Urine filter membrane photographed through a 4× microscope objective. Field of view: about 1.5 mm wide and 1.1 mm high.
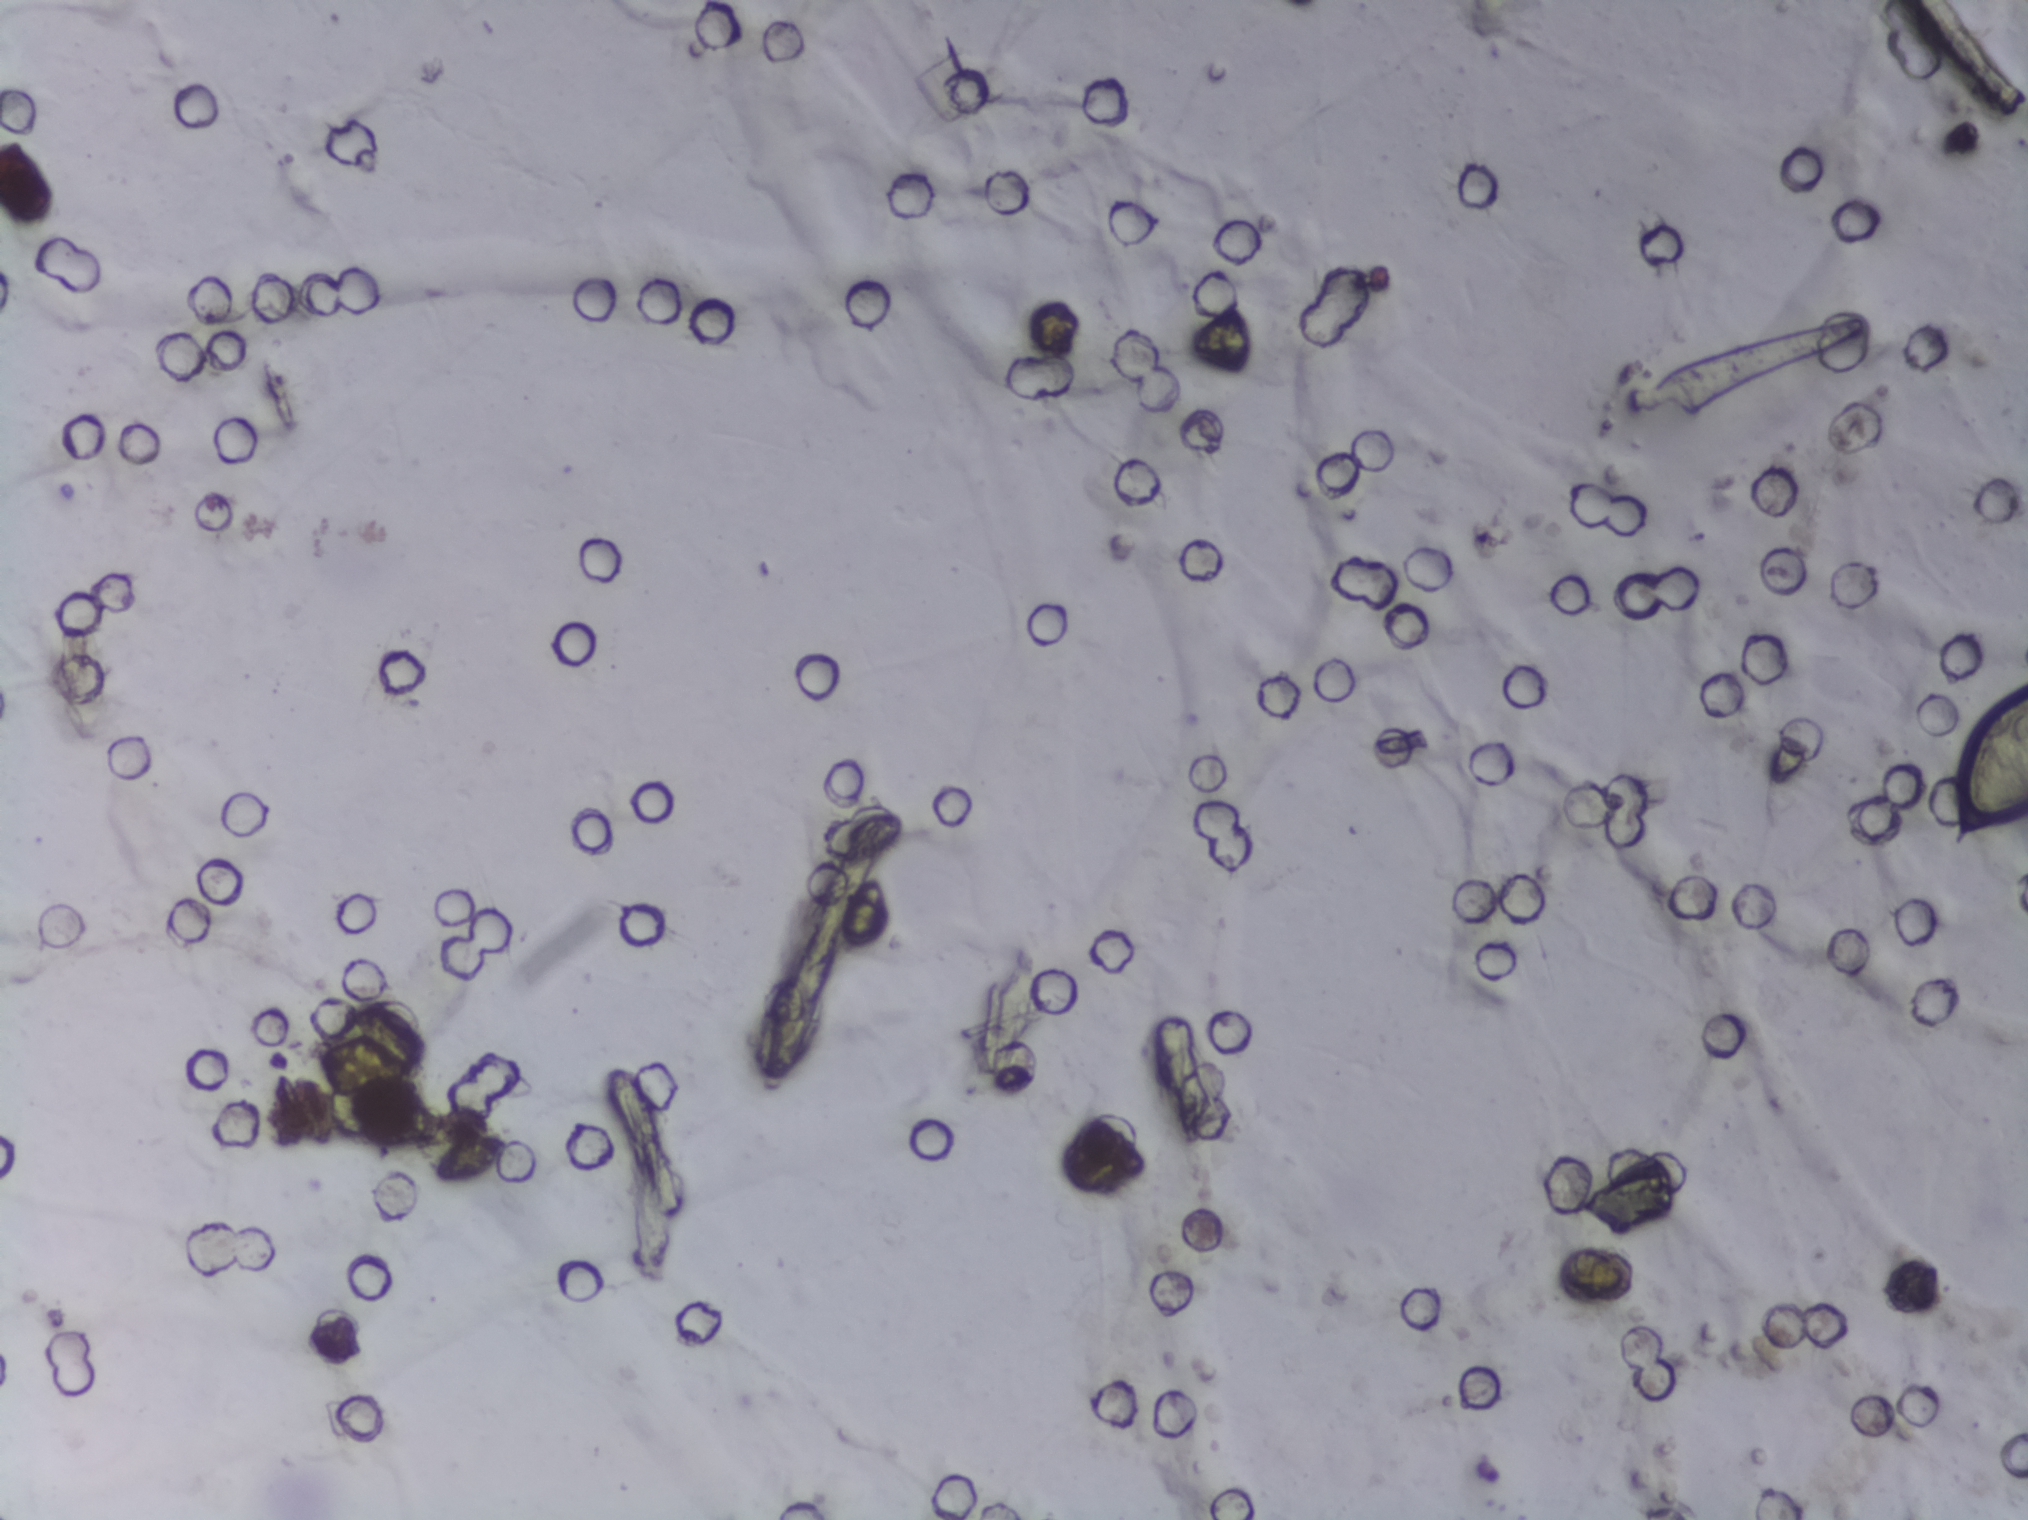
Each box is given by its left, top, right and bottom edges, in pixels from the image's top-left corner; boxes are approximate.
The expert annotation outlines Schistosoma eggs at (left=1952, top=687, right=2027, bottom=844) (reaching the right edge of the frame). The marked pixels themselves, not the box around them, cover about 0.3% of the image. Eggs that touch can end up inside the same outlined area.